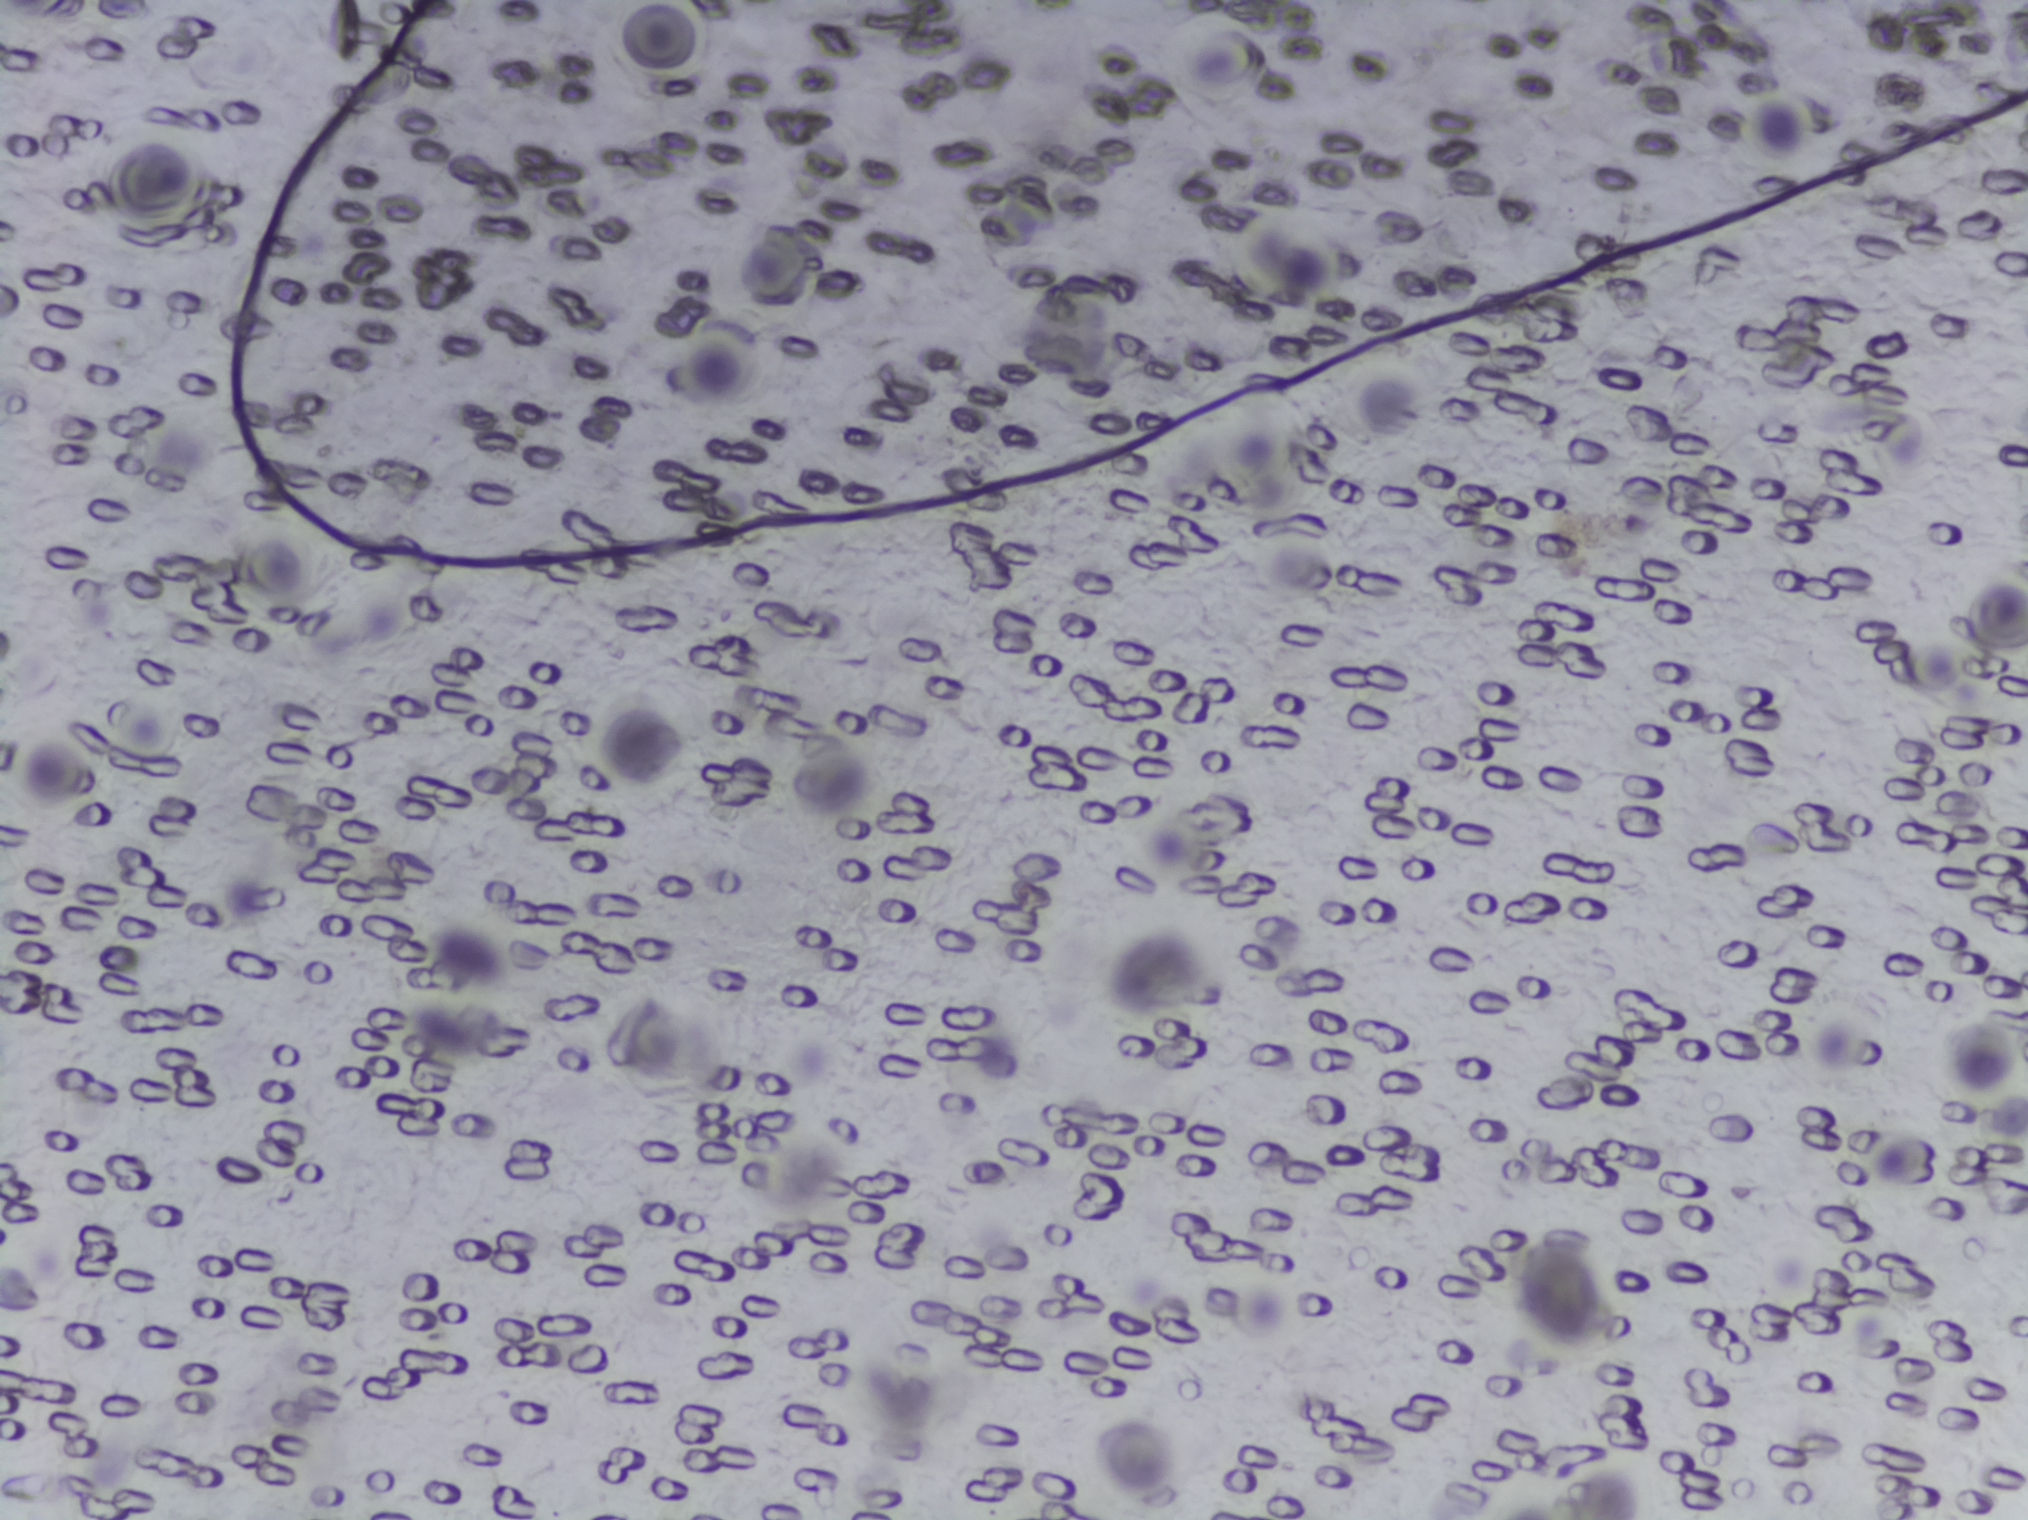
Urine filtration membrane under a 4× objective, photographed by an automated digital microscope.
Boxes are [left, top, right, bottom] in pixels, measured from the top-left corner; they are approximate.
No Schistosoma egg is outlined in this image's expert annotation.